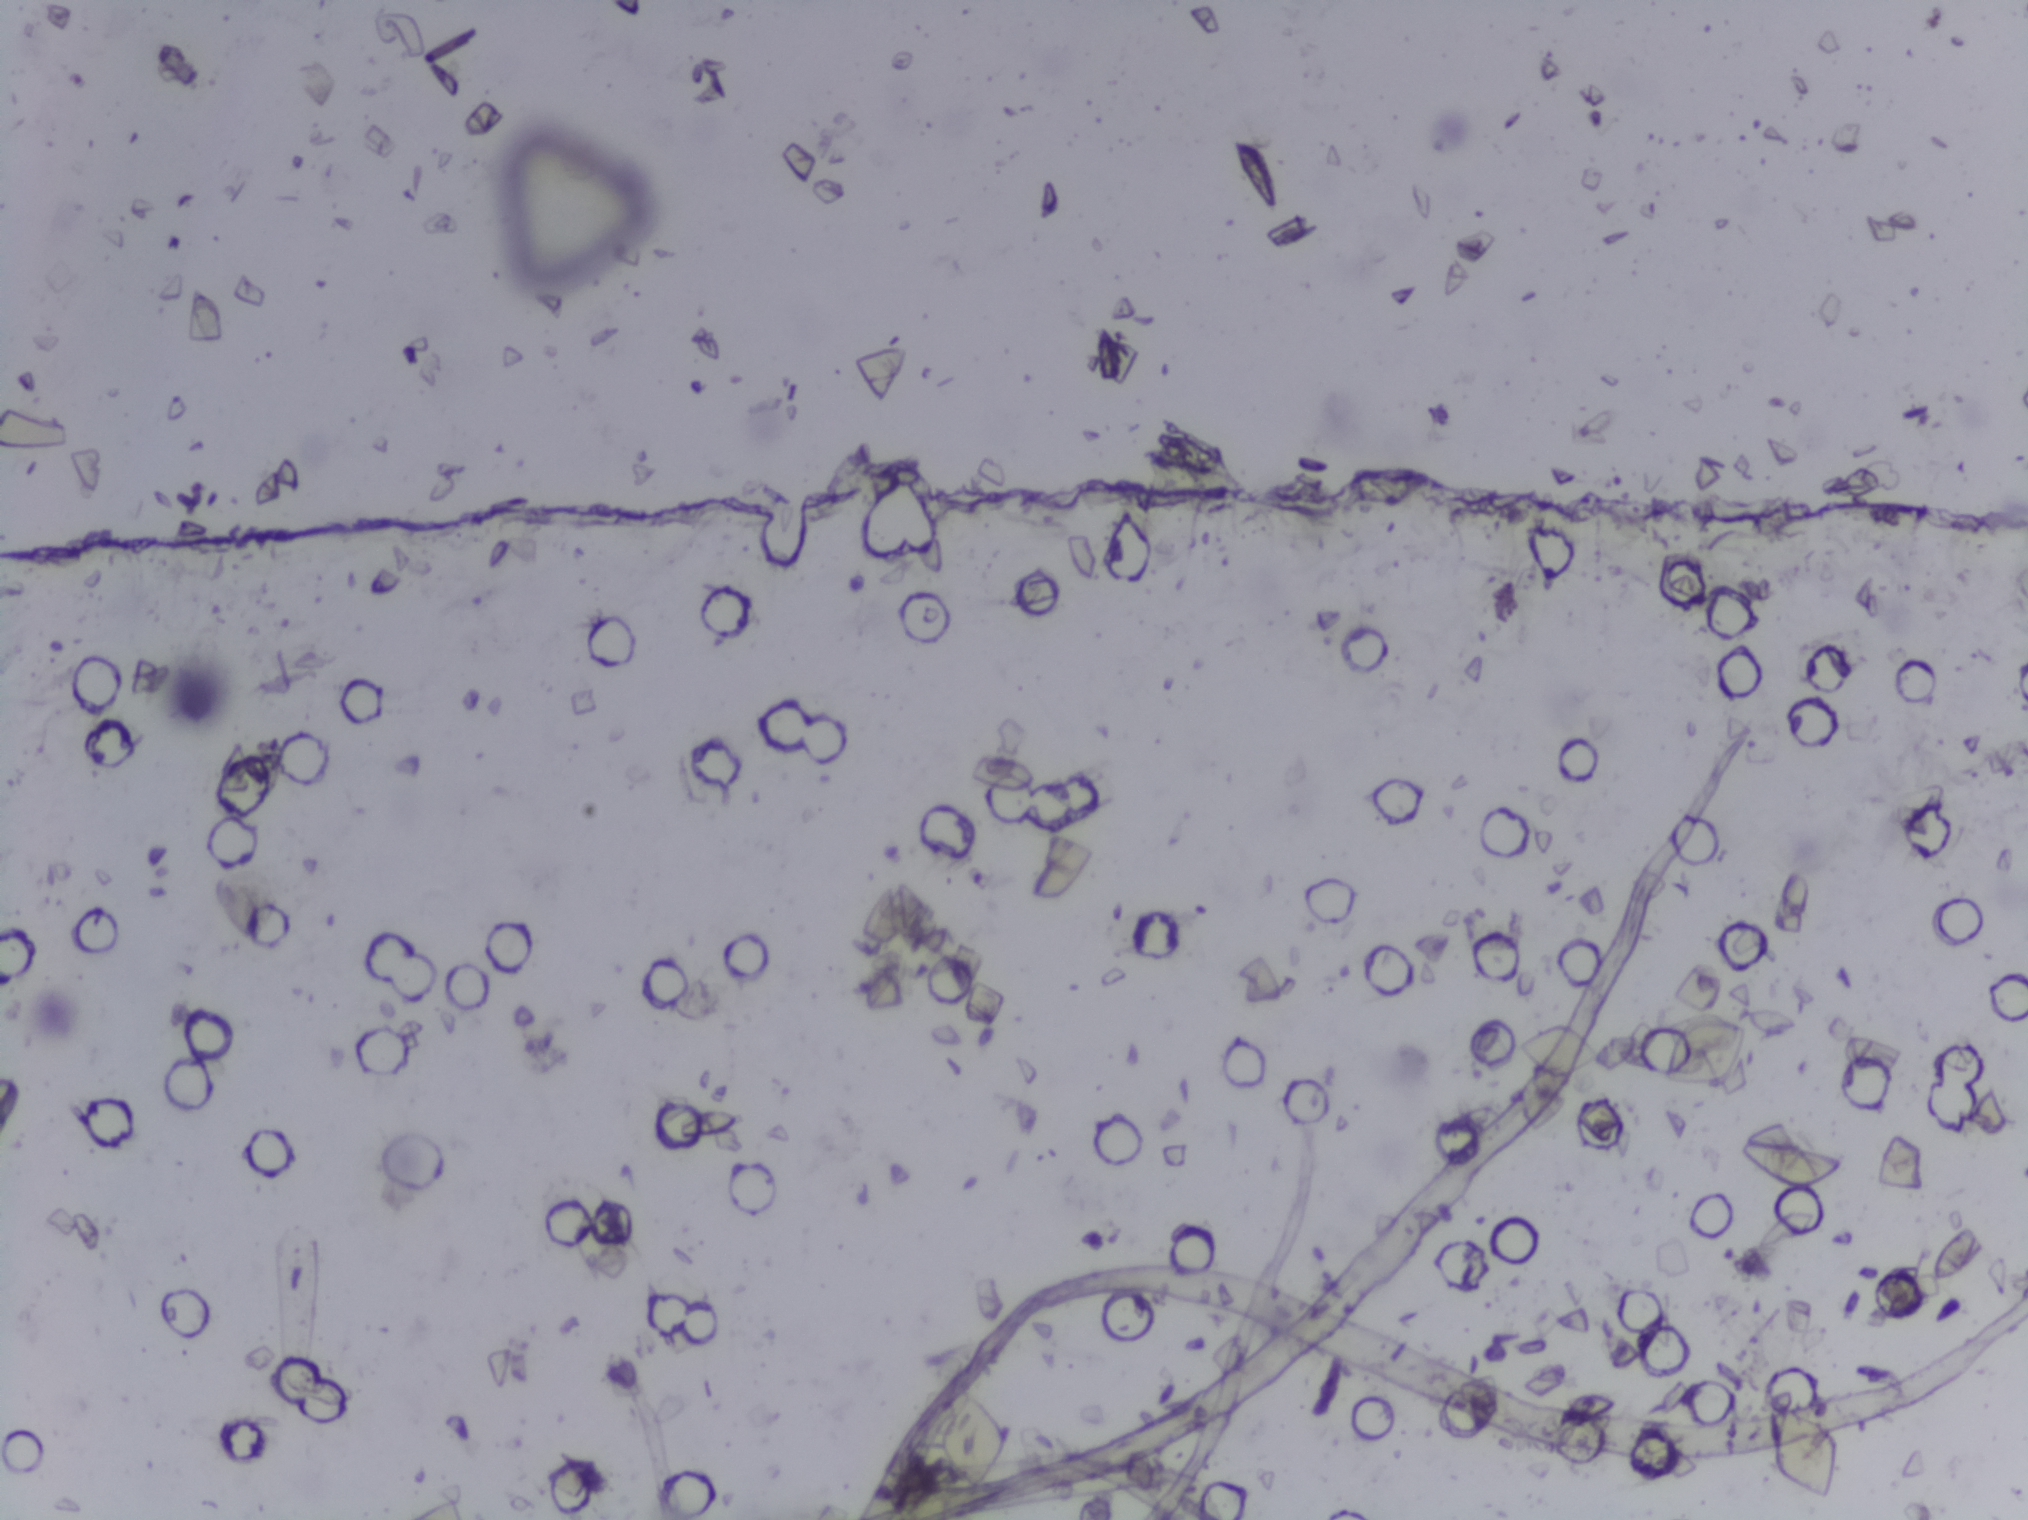
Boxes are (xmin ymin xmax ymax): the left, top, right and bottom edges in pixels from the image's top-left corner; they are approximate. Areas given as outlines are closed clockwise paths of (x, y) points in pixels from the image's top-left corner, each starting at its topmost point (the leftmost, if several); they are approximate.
The expert annotation outlines no Schistosoma egg in this image.
Urine filter membrane photographed through a 4× microscope objective.